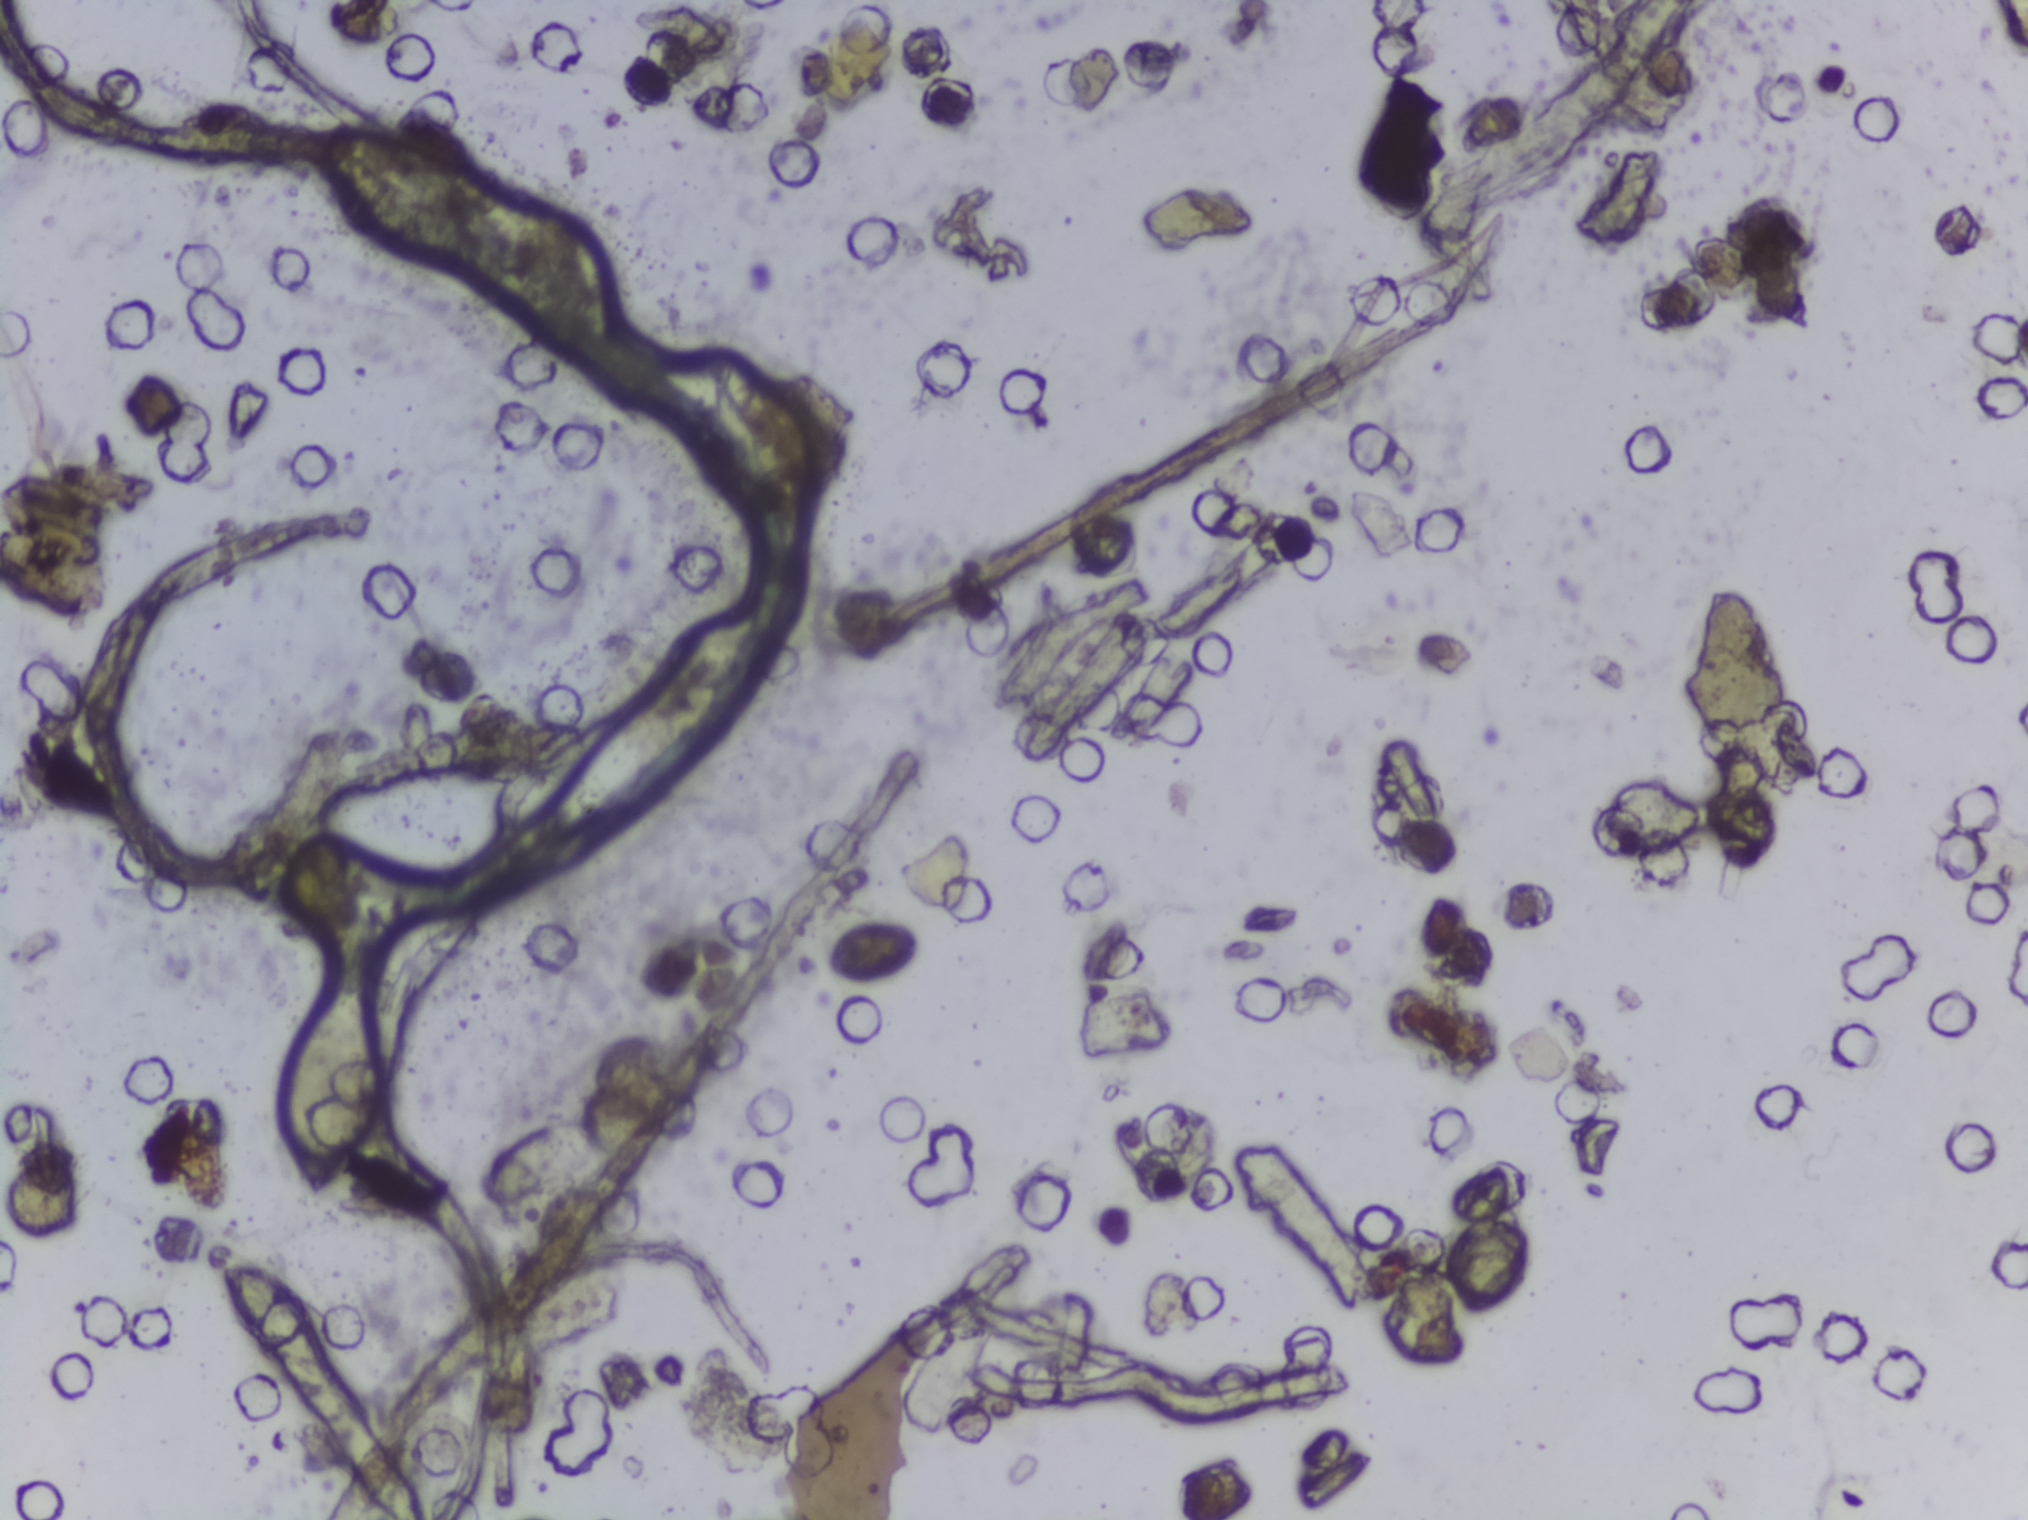
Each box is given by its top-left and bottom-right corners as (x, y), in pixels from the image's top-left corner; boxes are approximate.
Findings: one area outlined as Schistosoma eggs. Location: top-left (272, 987), bottom-right (391, 1203). Eggs that touch can end up inside the same outlined area. A marked egg may occasionally be S. mansoni rather than S. haematobium.
Urine filter membrane photographed through a 4× microscope objective.